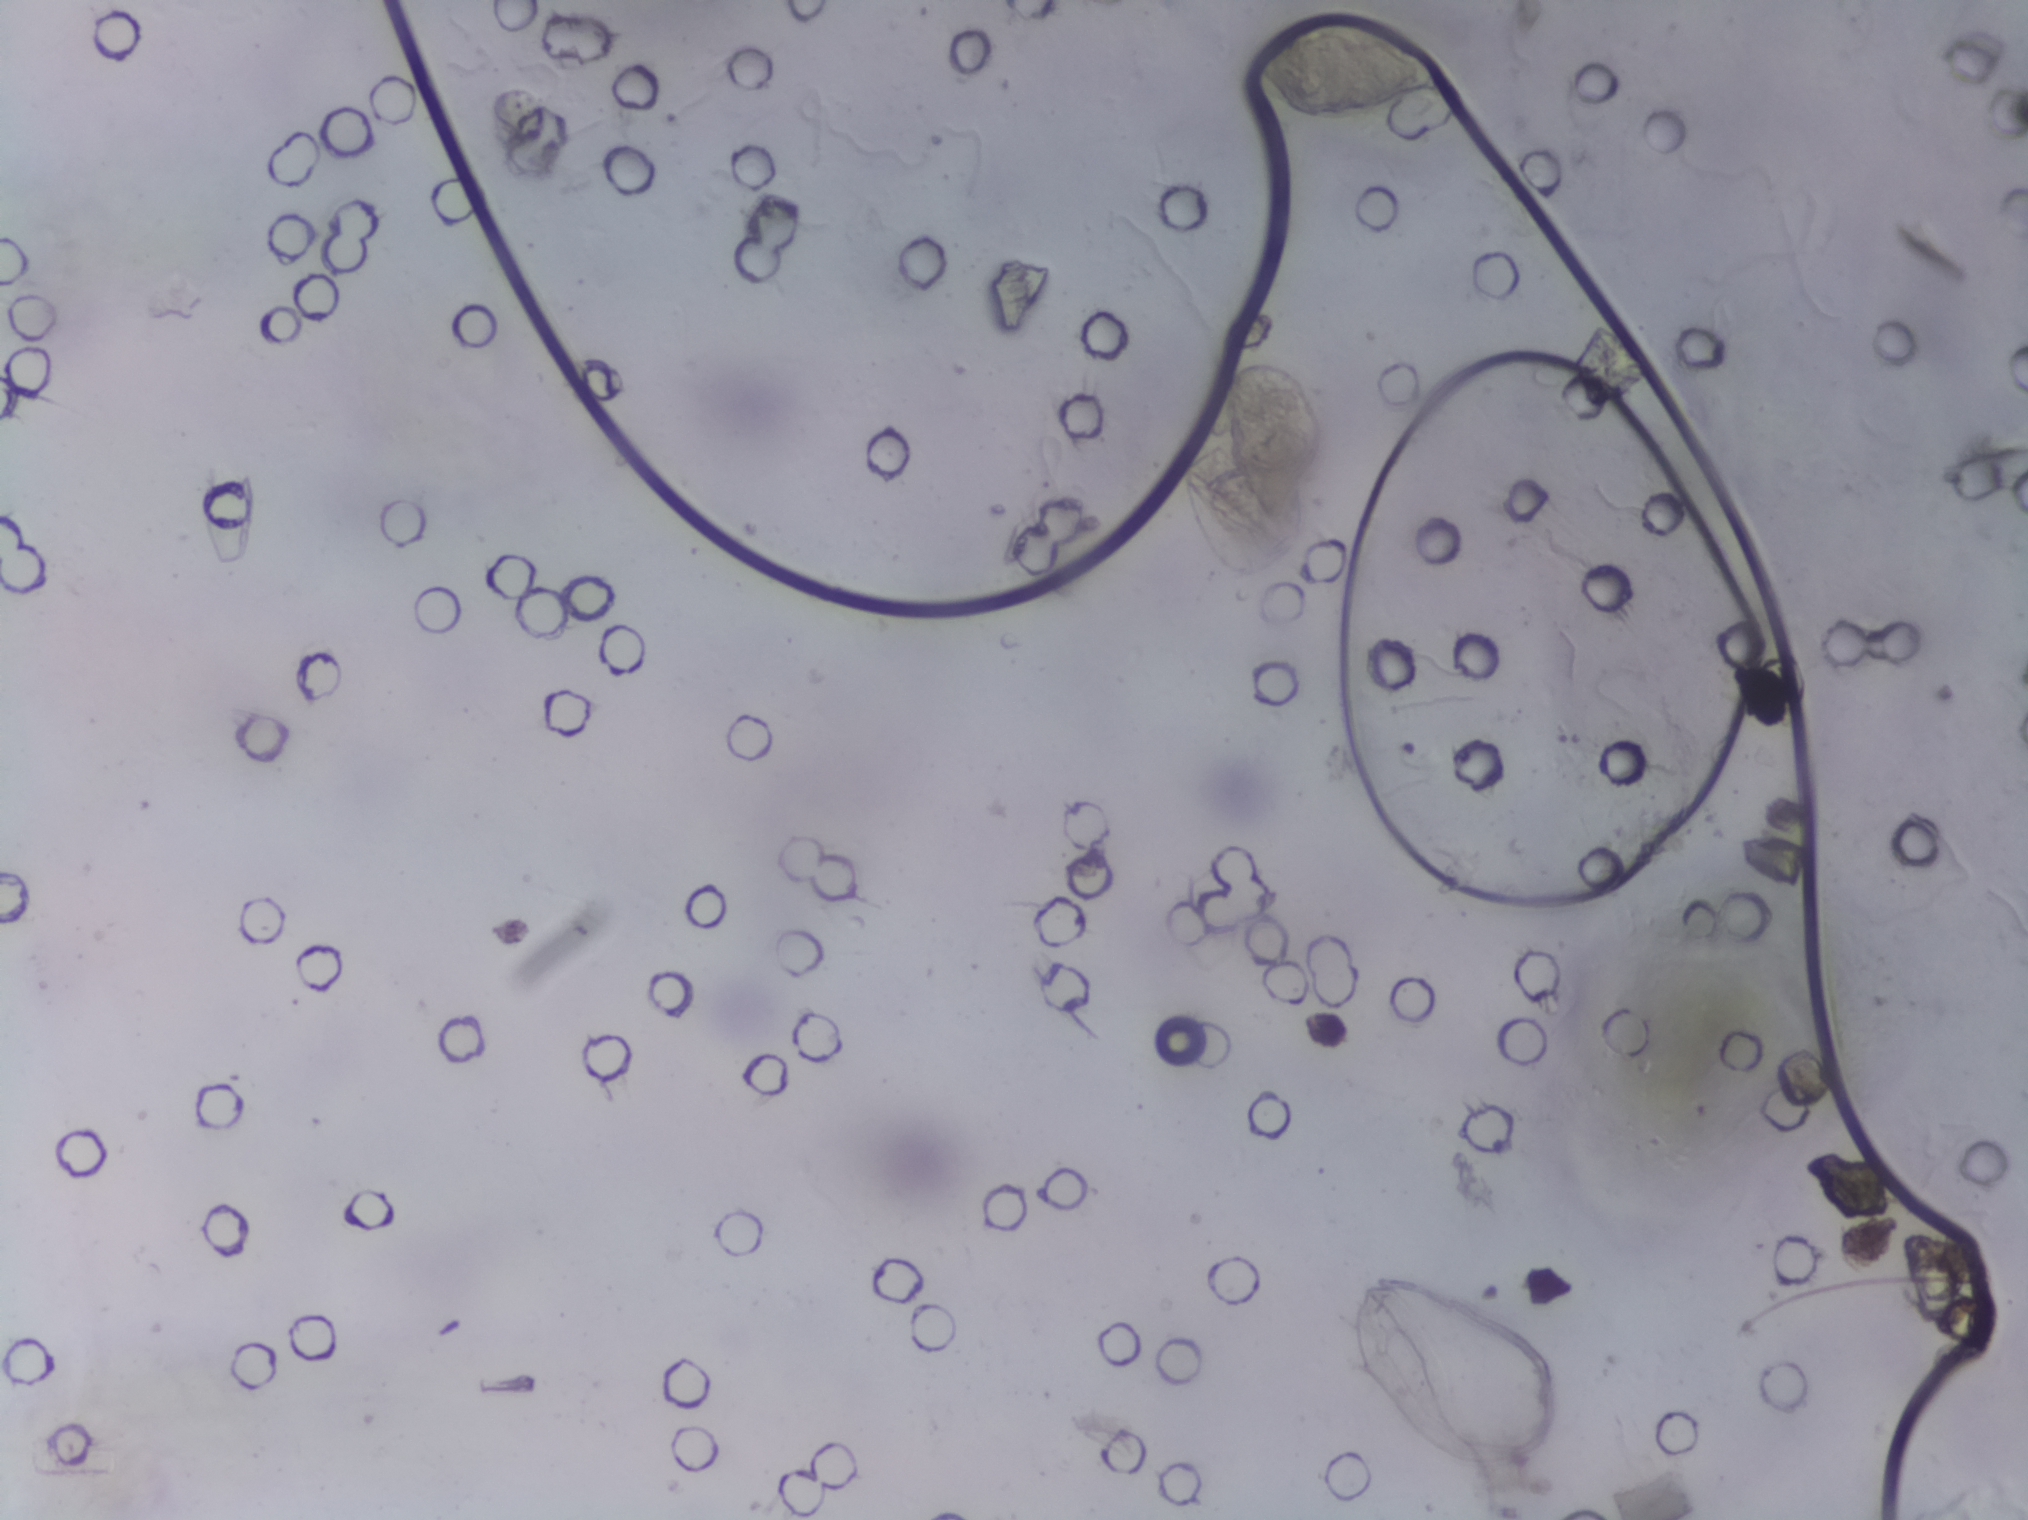
Urine filter membrane photographed through a 4× microscope objective. Field of view: about 1.5 mm wide and 1.1 mm high.
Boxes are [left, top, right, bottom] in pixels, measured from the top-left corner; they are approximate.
Two areas of this image are outlined as Schistosoma eggs, from left to right: [1225, 360, 1325, 526] and [1257, 24, 1428, 122]. Eggs that touch can end up inside the same outlined area.